Photograph from an automated digital microscope: urine filter membrane, 4× objective. The image covers about 1.5 × 1.1 mm of the membrane.
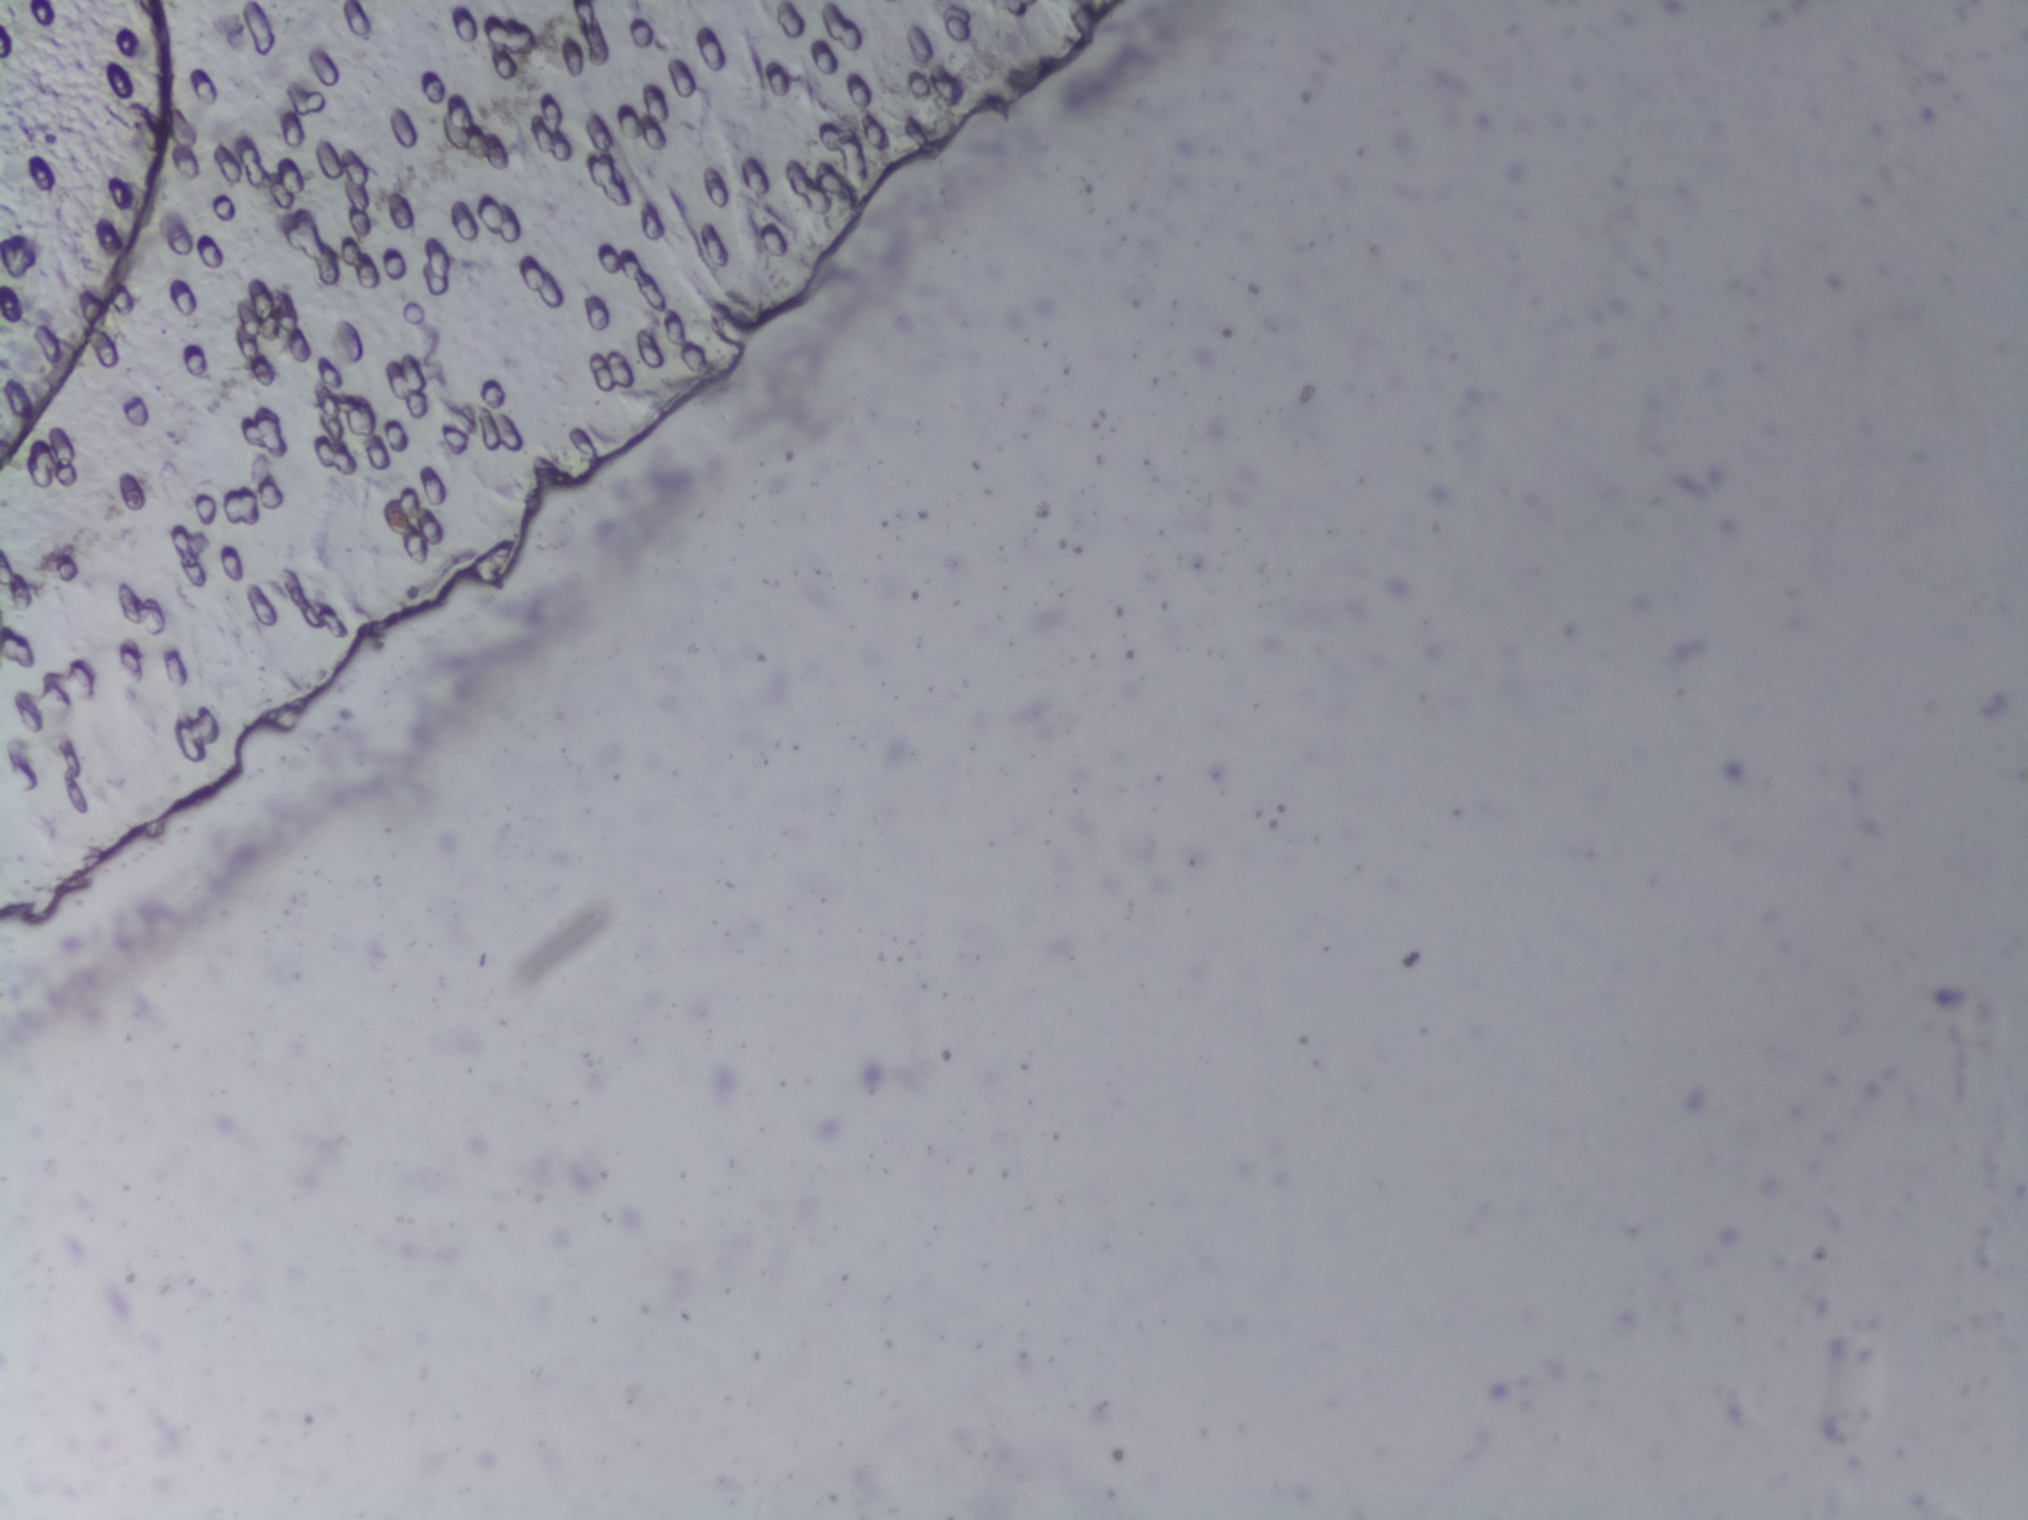
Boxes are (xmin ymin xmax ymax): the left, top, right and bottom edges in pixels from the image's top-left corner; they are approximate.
The expert annotation marks no Schistosoma egg in this field of view.